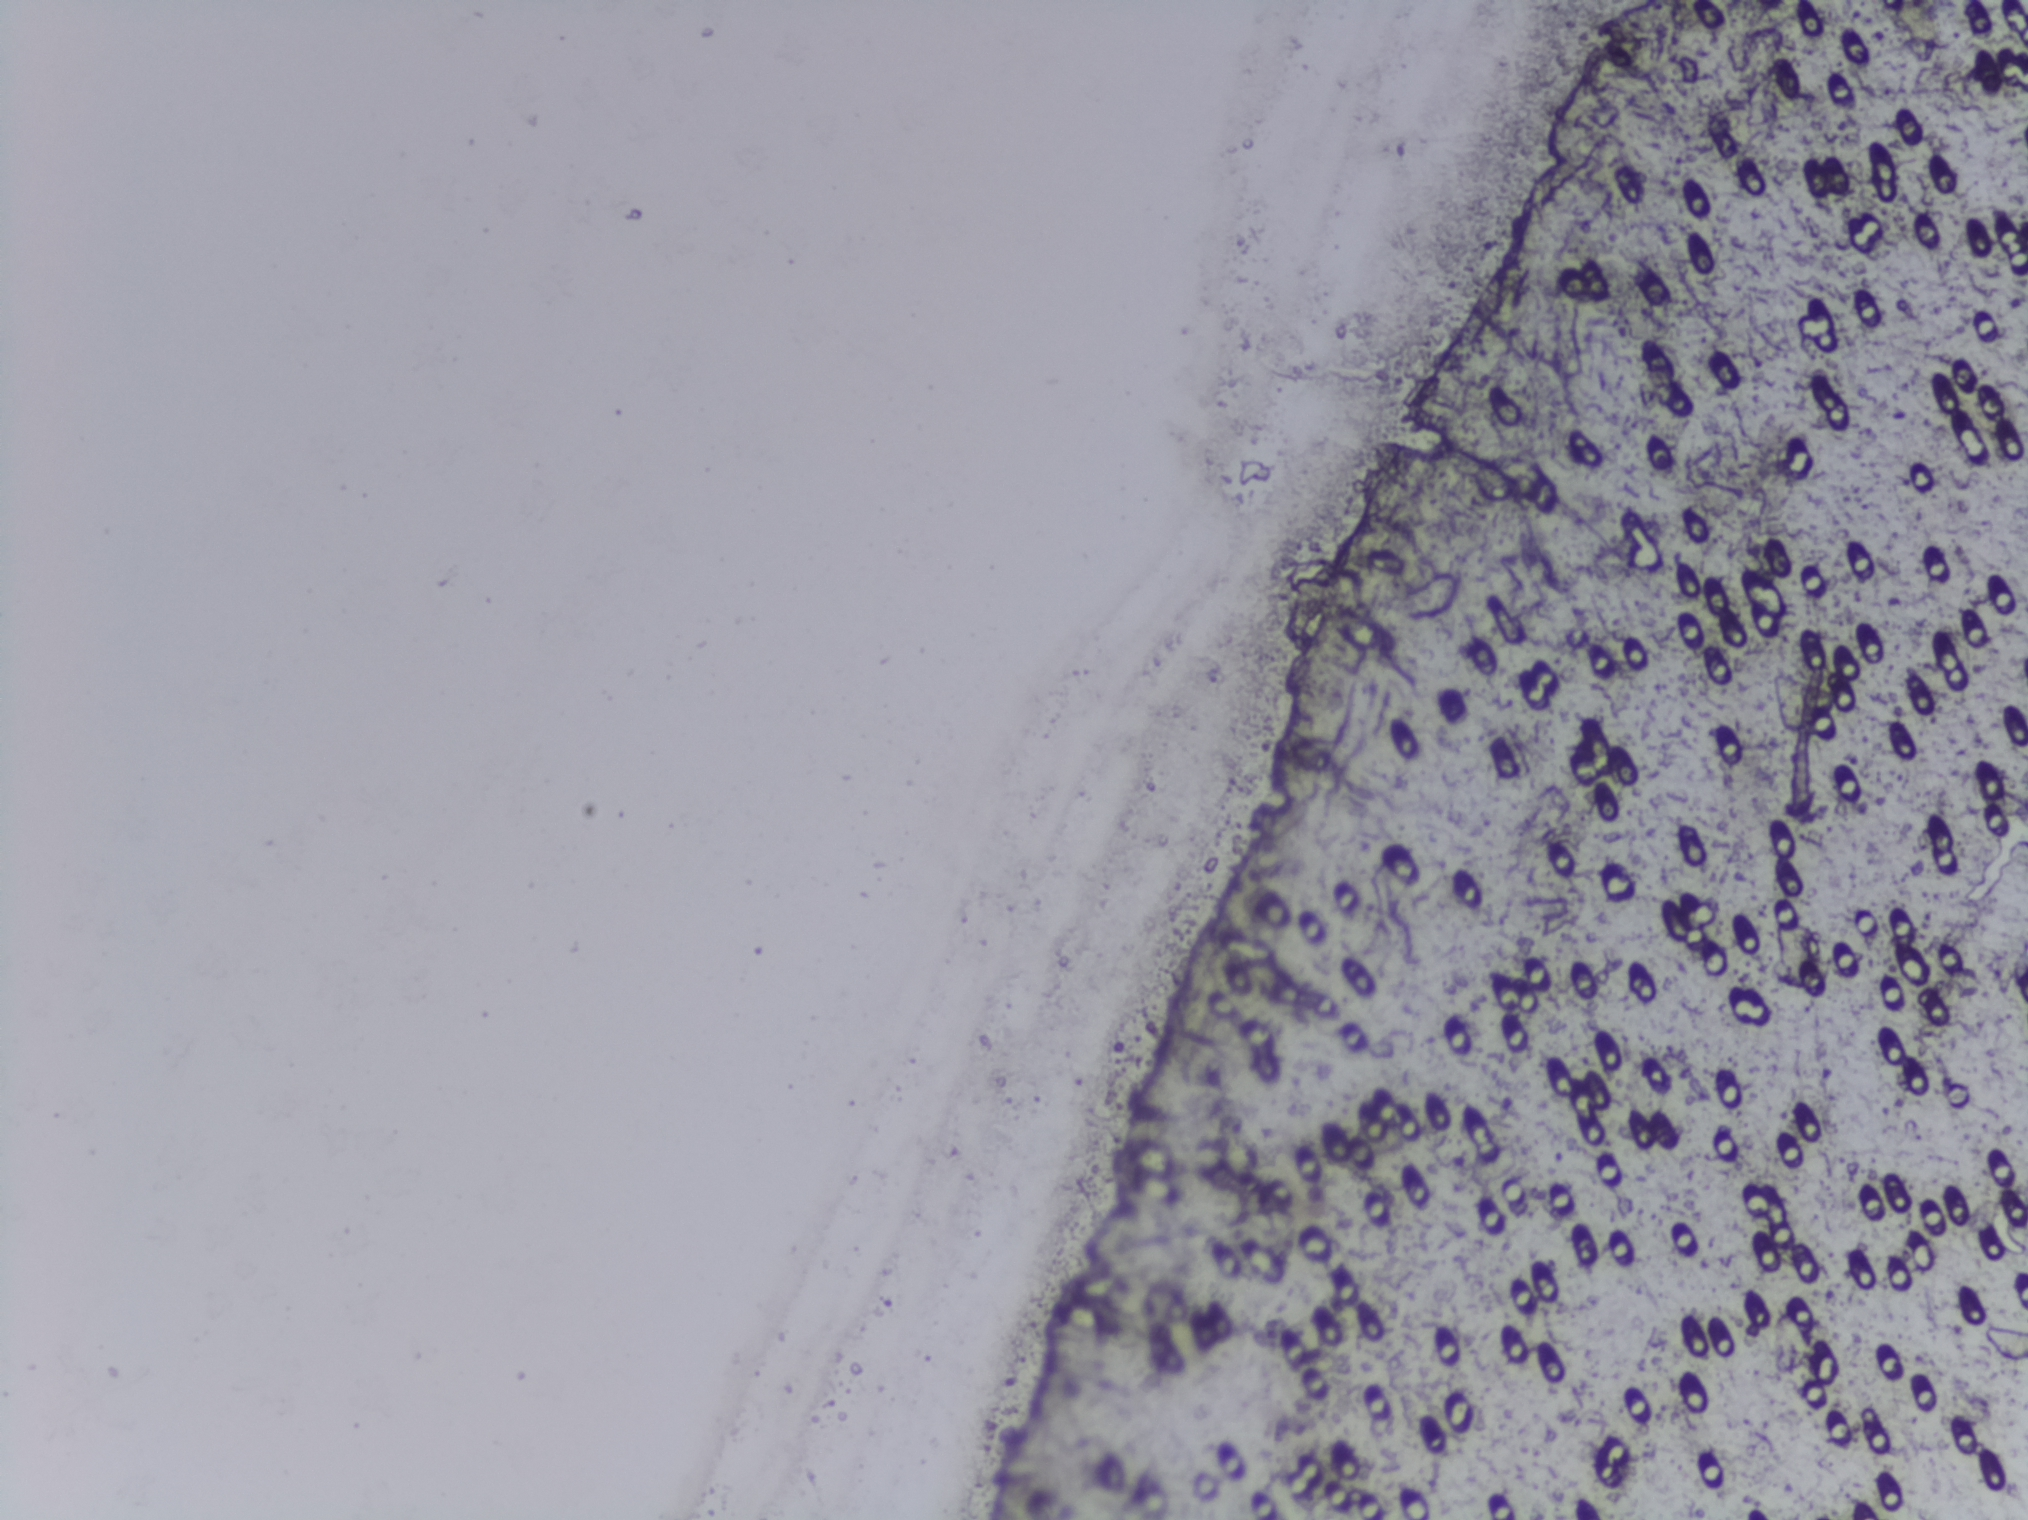
Microscope photograph (4× objective) of a membrane that a urine sample was filtered through.
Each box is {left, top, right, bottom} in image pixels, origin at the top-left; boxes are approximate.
The expert annotation marks no Schistosoma egg in this field of view.